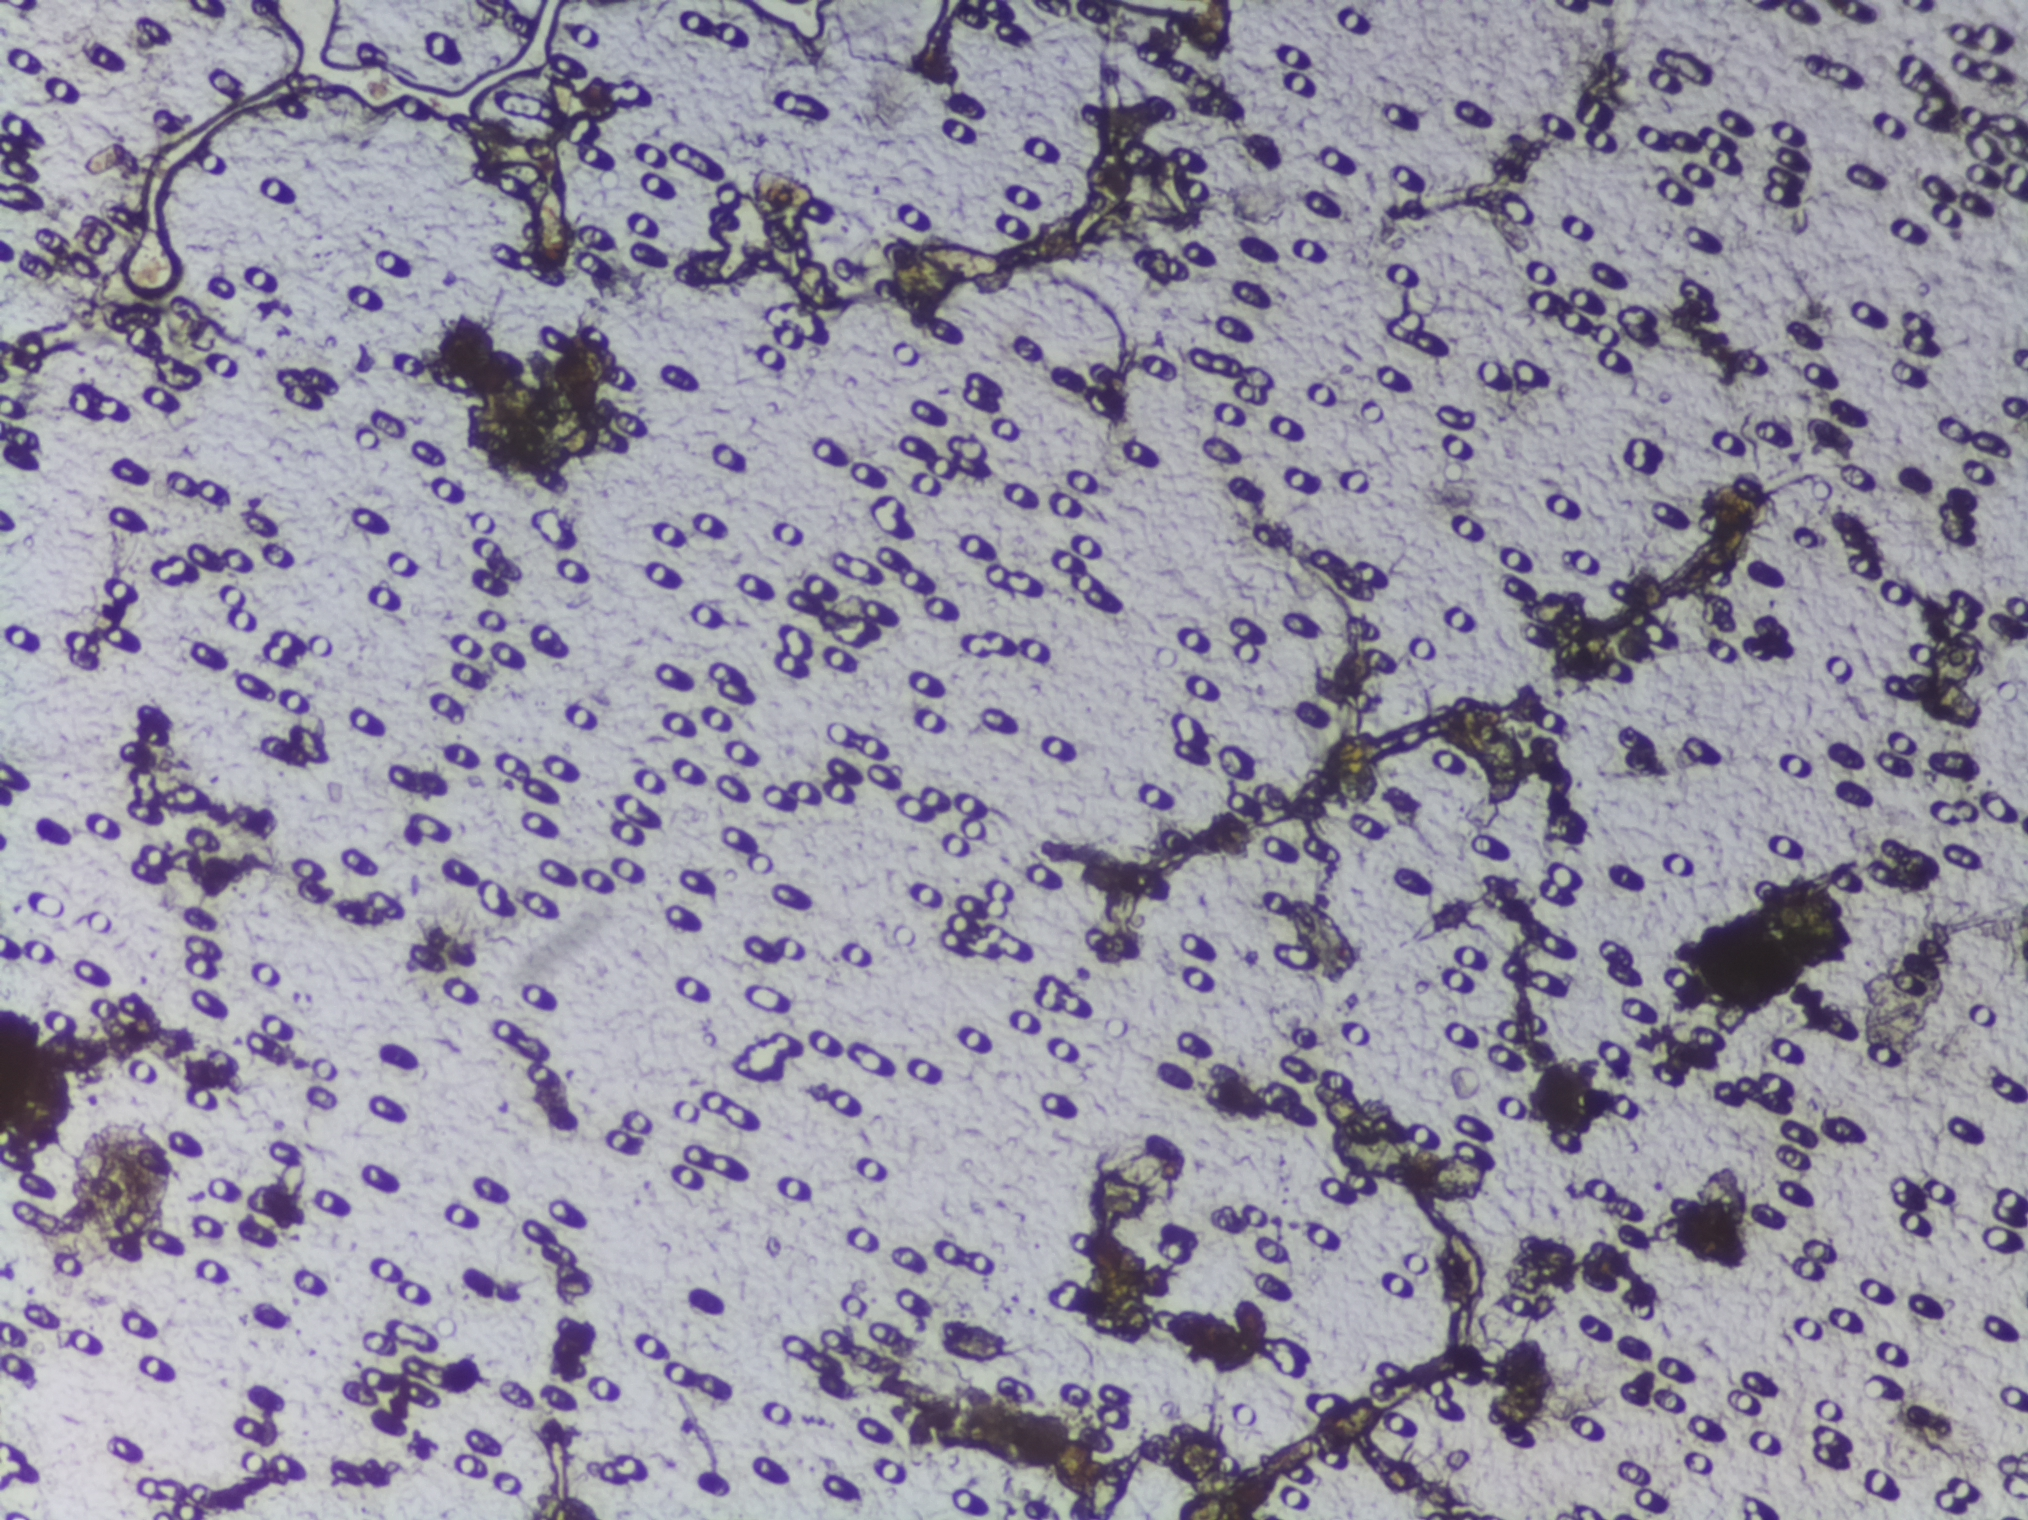
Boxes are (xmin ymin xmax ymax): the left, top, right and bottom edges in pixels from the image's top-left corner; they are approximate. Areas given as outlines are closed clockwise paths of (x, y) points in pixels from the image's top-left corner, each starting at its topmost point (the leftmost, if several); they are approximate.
The expert annotation marks no Schistosoma egg in this field of view.
Urine filtration membrane under a 4× objective, photographed by an automated digital microscope.